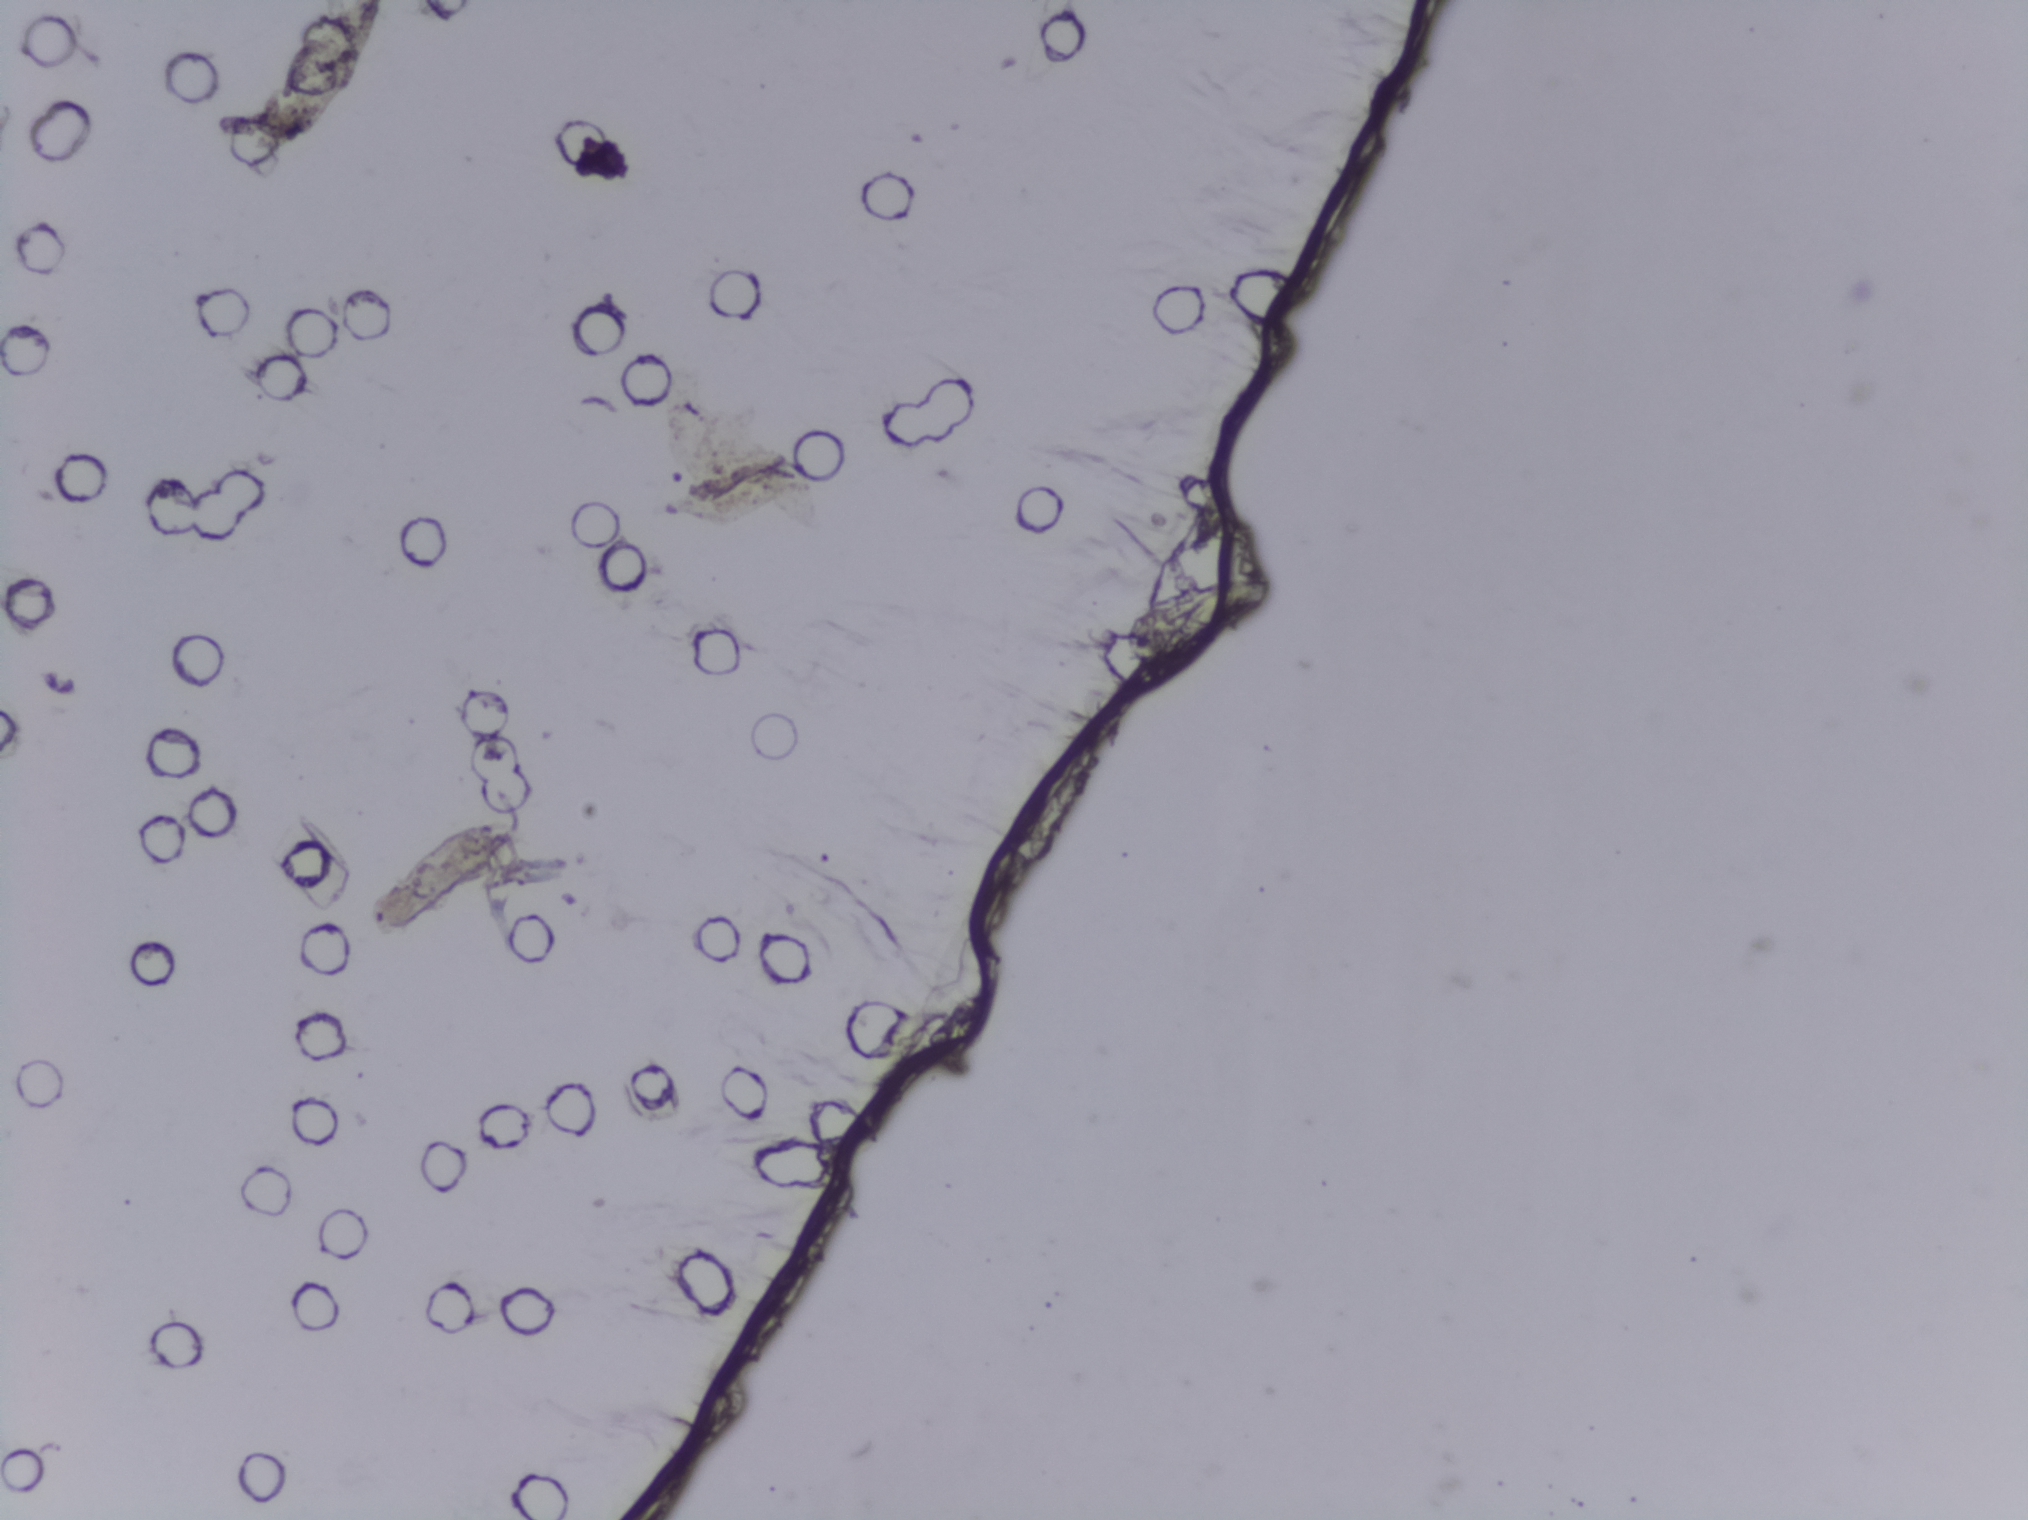
Microscope photograph (4× objective) of a membrane that a urine sample was filtered through.
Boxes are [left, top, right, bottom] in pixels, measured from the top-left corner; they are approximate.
The expert annotation outlines no Schistosoma egg in this image.